Microscope photograph (4× objective) of a membrane that a urine sample was filtered through.
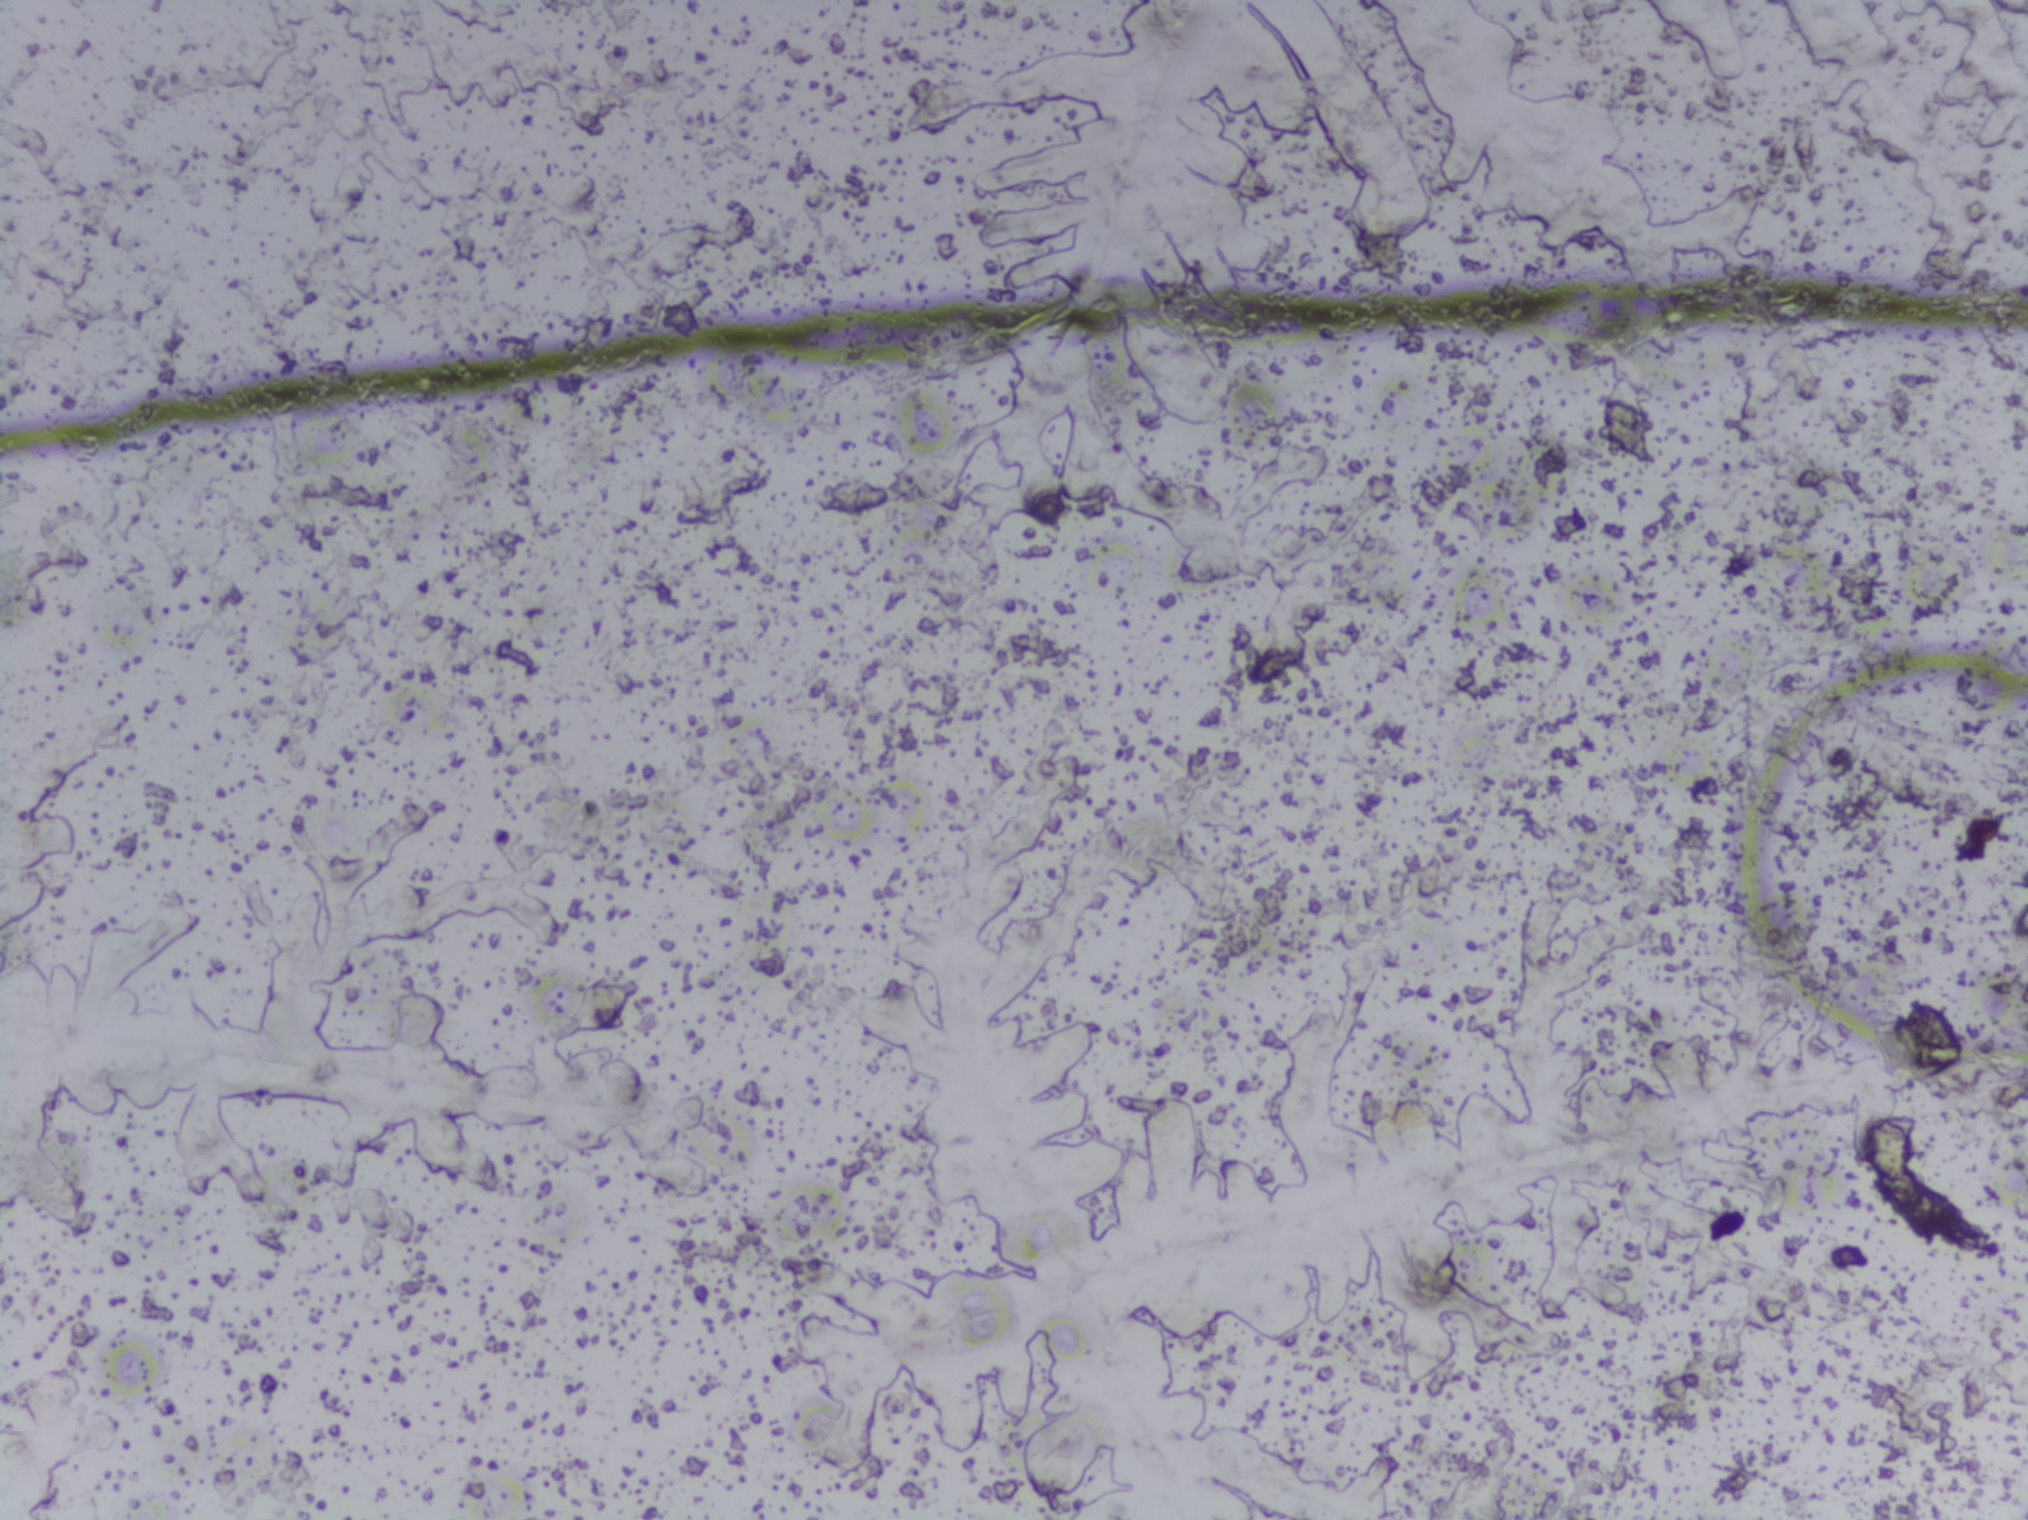
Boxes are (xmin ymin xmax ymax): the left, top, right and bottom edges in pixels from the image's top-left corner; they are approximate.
No Schistosoma egg is outlined in this image's expert annotation.